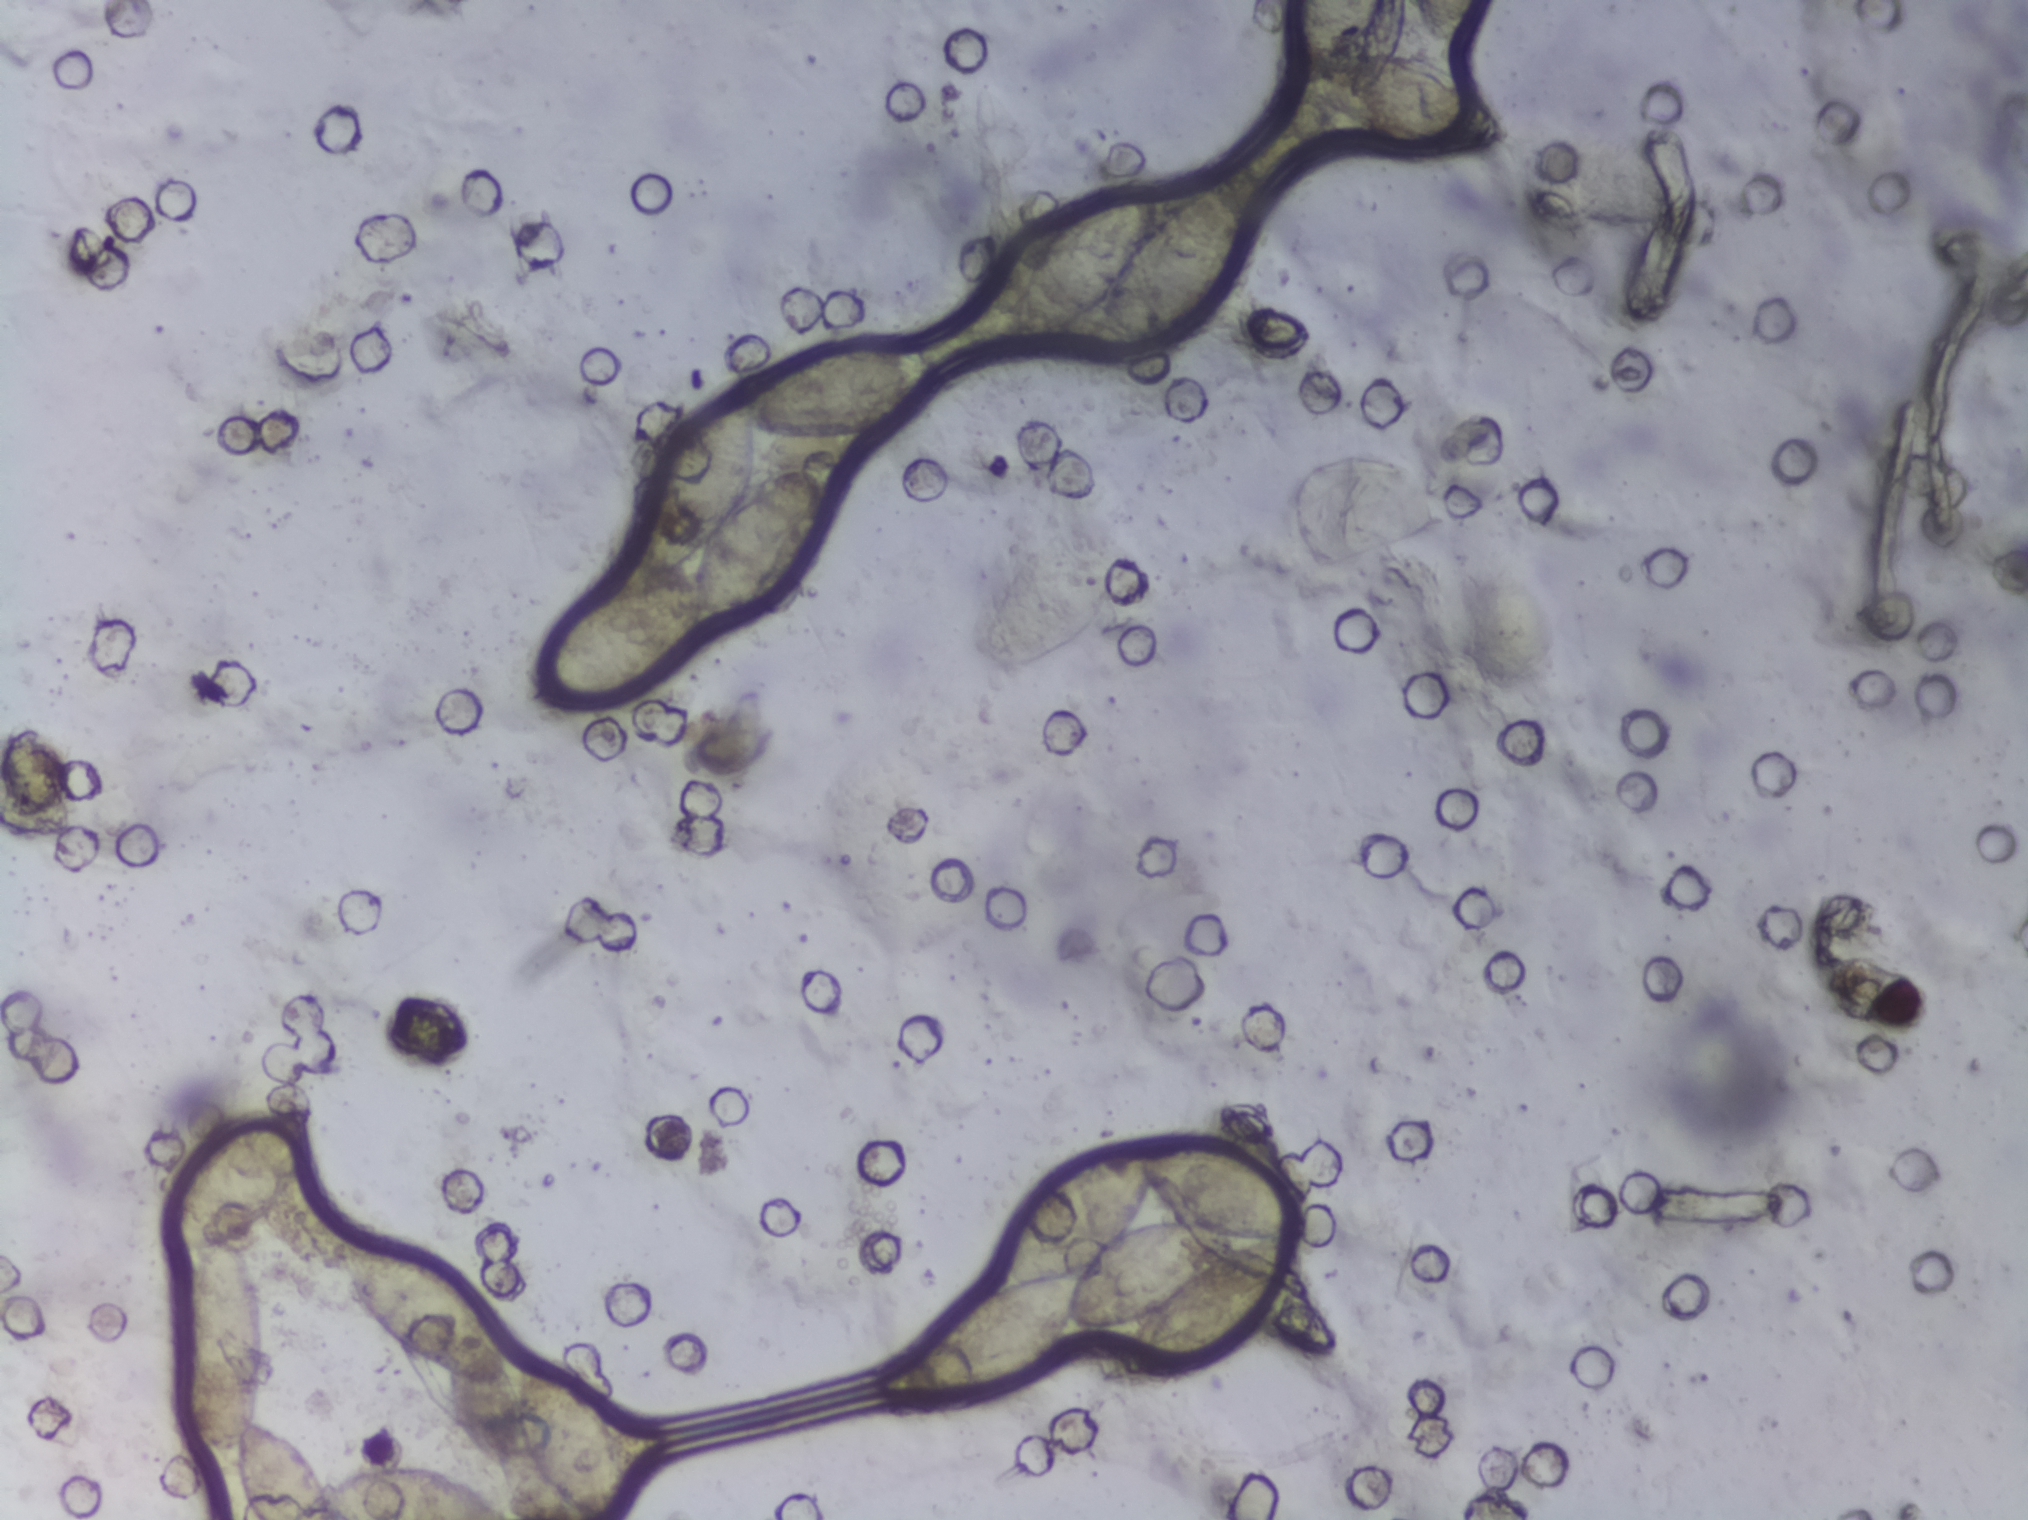
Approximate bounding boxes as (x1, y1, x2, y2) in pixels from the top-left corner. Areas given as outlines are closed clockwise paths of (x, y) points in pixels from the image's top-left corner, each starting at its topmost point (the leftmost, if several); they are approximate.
Schistosoma eggs are outlined in five areas of this image, listed from left to right: outline (307, 1097), (318, 1107), (318, 1128), (302, 1178), (266, 1219), (244, 1229), (261, 1253), (271, 1302), (259, 1411), (304, 1433), (329, 1483), (358, 1472), (351, 1469), (359, 1463), (398, 1460), (475, 1484), (503, 1513), (504, 1492), (521, 1471), (499, 1419), (507, 1376), (496, 1383), (458, 1383), (415, 1366), (377, 1335), (339, 1275), (334, 1237), (343, 1230), (429, 1242), (479, 1296), (510, 1346), (511, 1367), (523, 1348), (566, 1357), (606, 1388), (612, 1415), (634, 1409), (623, 1403), (627, 1399), (660, 1414), (662, 1479), (638, 1494), (631, 1519), (256, 1519), (243, 1503), (233, 1459), (219, 1462), (190, 1438), (171, 1354), (168, 1290), (179, 1256), (164, 1244), (168, 1169), (207, 1119) (a cluster of eggs; reaching the bottom edge of the frame); outline (858, 341), (935, 342), (947, 345), (947, 362), (917, 409), (844, 464), (817, 471), (822, 502), (783, 586), (747, 610), (713, 618), (694, 655), (632, 700), (591, 713), (531, 708), (523, 700), (523, 682), (538, 634), (565, 609), (645, 581), (625, 576), (622, 567), (625, 520), (638, 477), (722, 388), (753, 383), (797, 353) (a cluster of eggs); outline (1178, 1141), (1230, 1145), (1256, 1157), (1309, 1229), (1295, 1247), (1280, 1293), (1230, 1351), (1158, 1379), (1101, 1384), (1099, 1368), (1123, 1328), (1077, 1330), (1058, 1357), (983, 1403), (923, 1407), (881, 1393), (883, 1375), (900, 1350), (938, 1327), (983, 1279), (996, 1274), (1003, 1244), (1051, 1176), (1125, 1148) (a cluster of eggs); box (1011, 169, 1255, 368); box (1297, 0, 1509, 154) (reaching the top edge of the frame). An outlined area can hold more than one egg.
Photomicrograph of a urine filtration membrane, 4× objective. The image covers about 1.5 × 1.1 mm of the membrane.